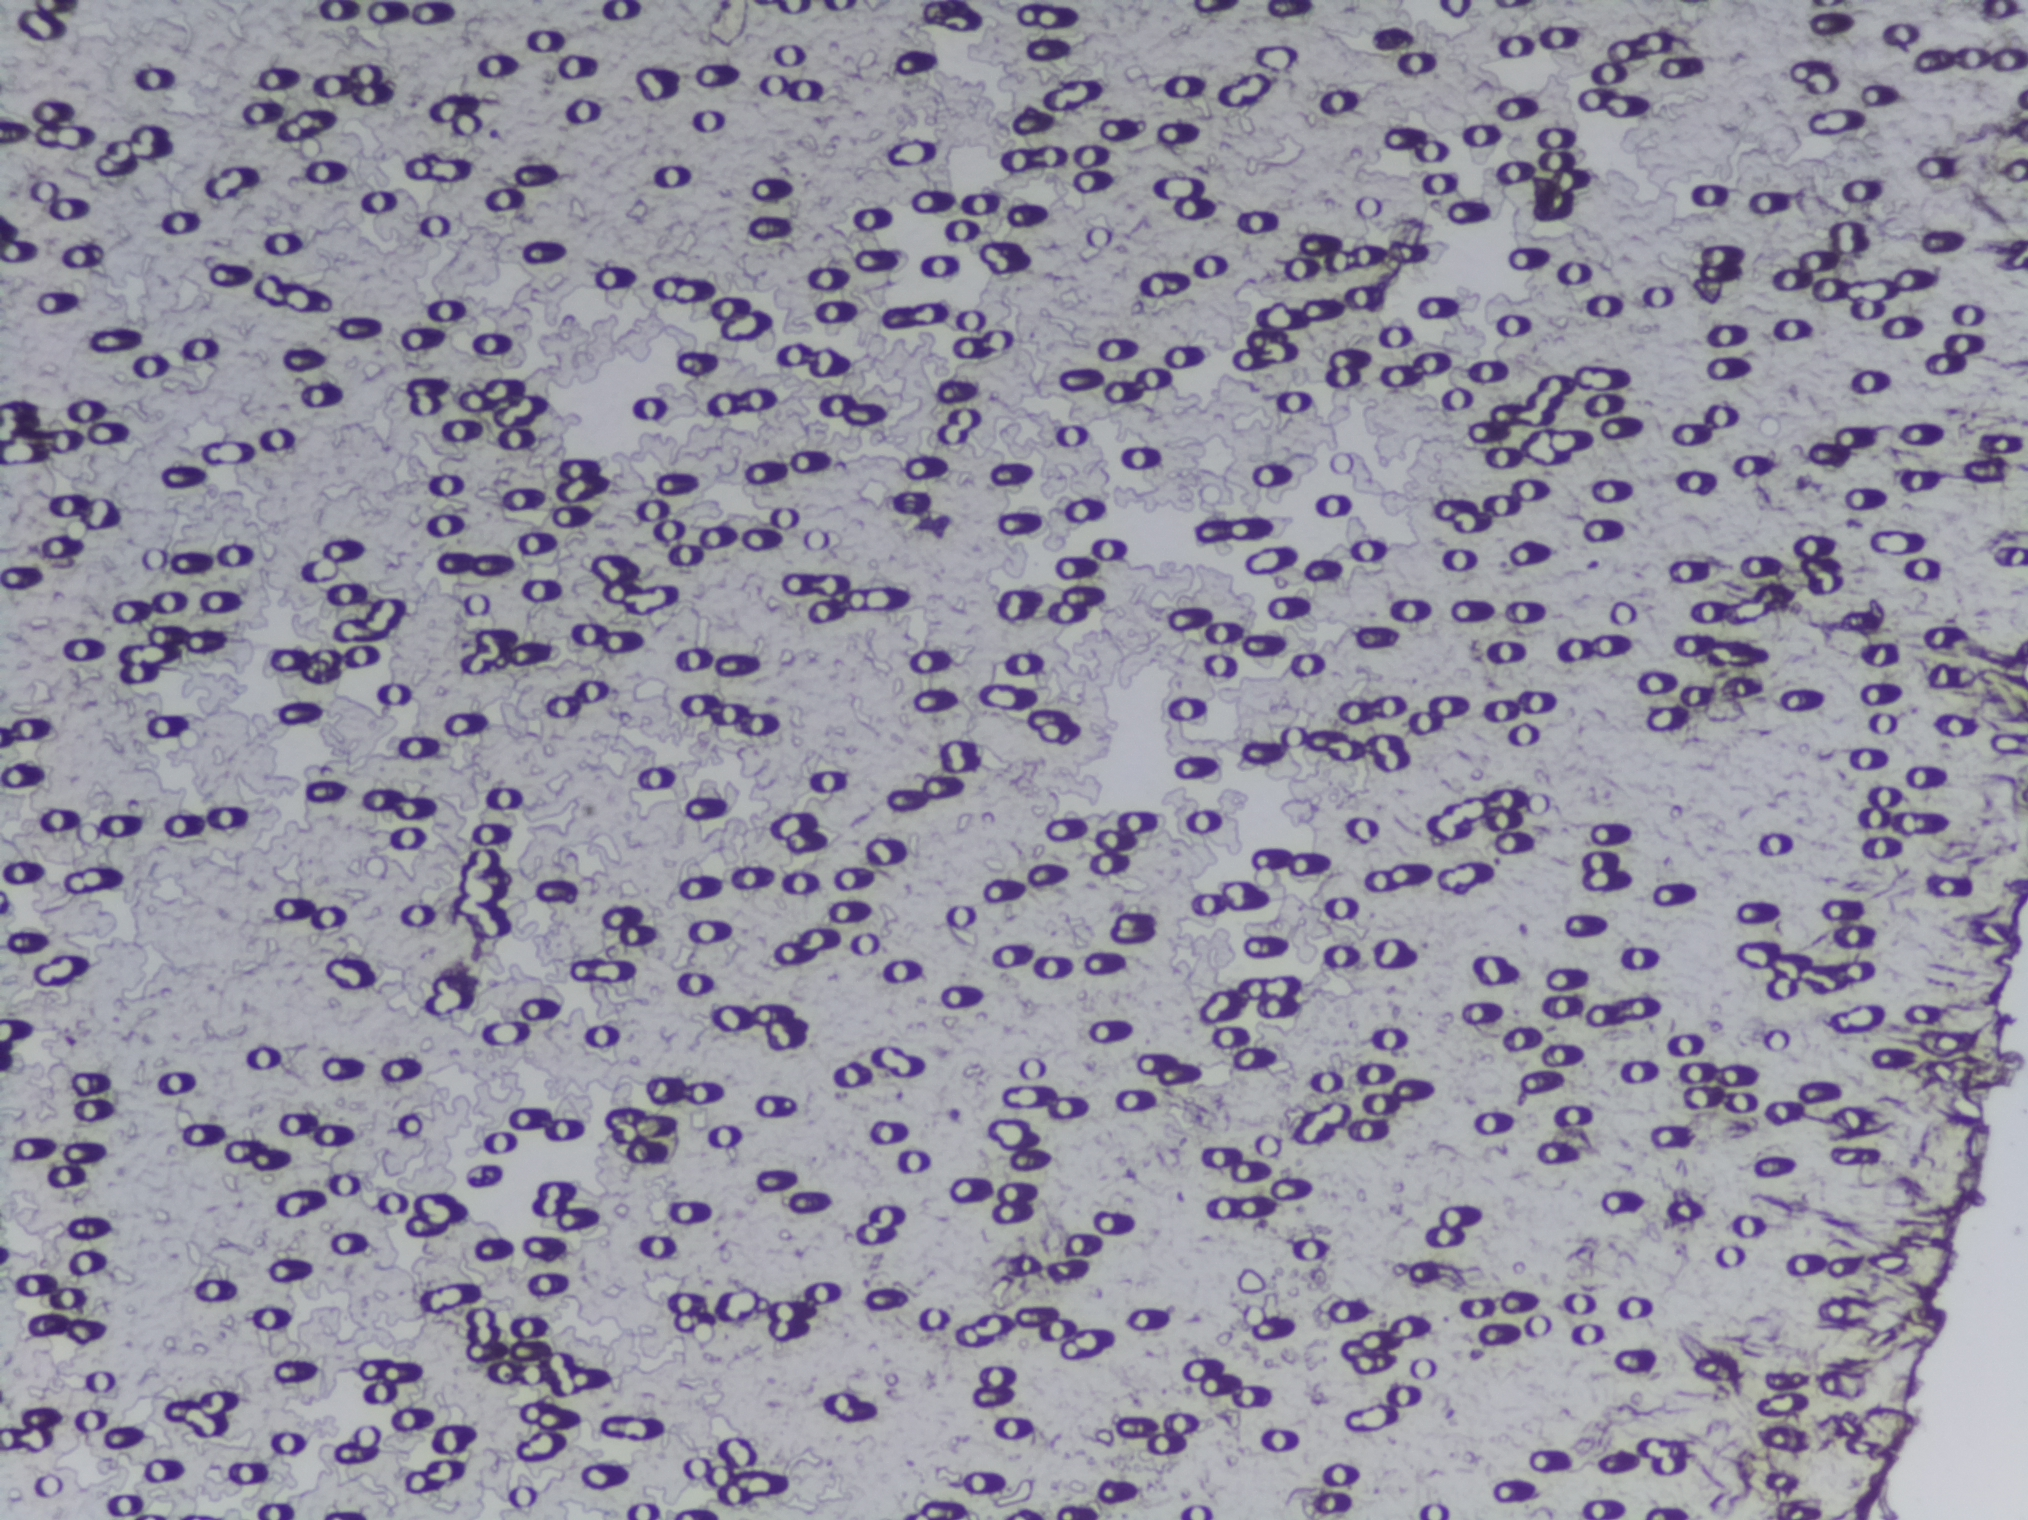
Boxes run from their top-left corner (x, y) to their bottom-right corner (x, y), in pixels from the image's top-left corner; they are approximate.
The expert annotation outlines no Schistosoma egg in this image.
Photomicrograph of a urine filtration membrane, 4× objective.